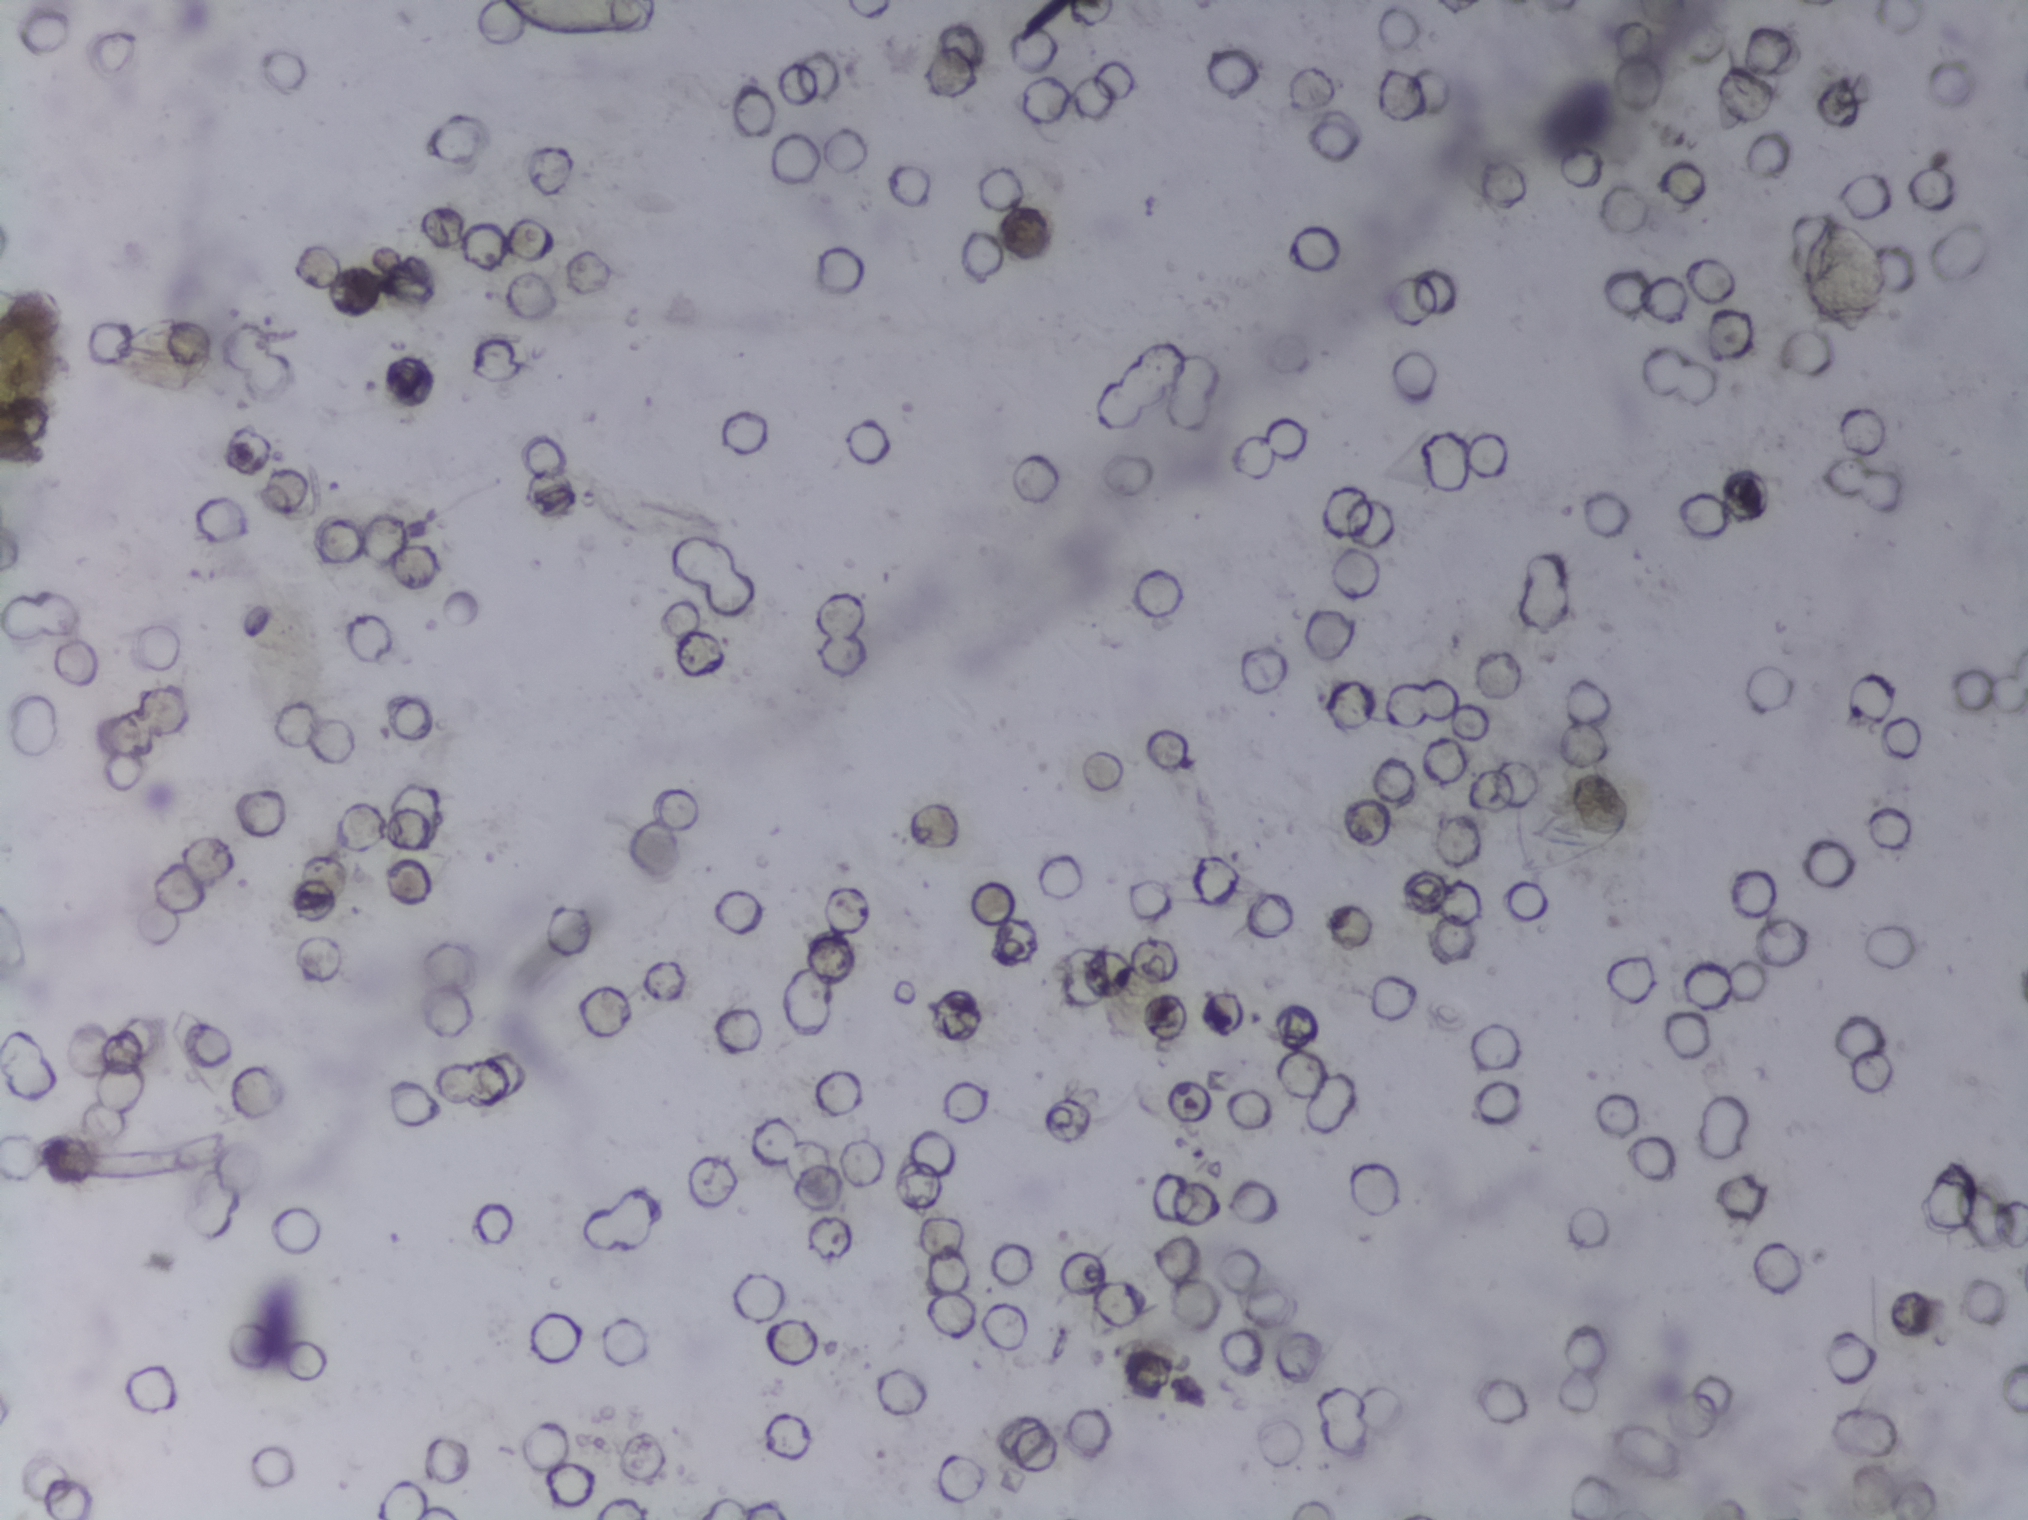
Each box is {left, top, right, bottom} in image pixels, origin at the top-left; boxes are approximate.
Areas outlined as Schistosoma eggs: {490, 0, 665, 42} (reaching the top edge of the frame); {1801, 206, 1890, 338}. Eggs that touch can end up inside the same outlined area.
One field of view of a urine filter membrane, 4× objective, 2028 × 1520 pixels.